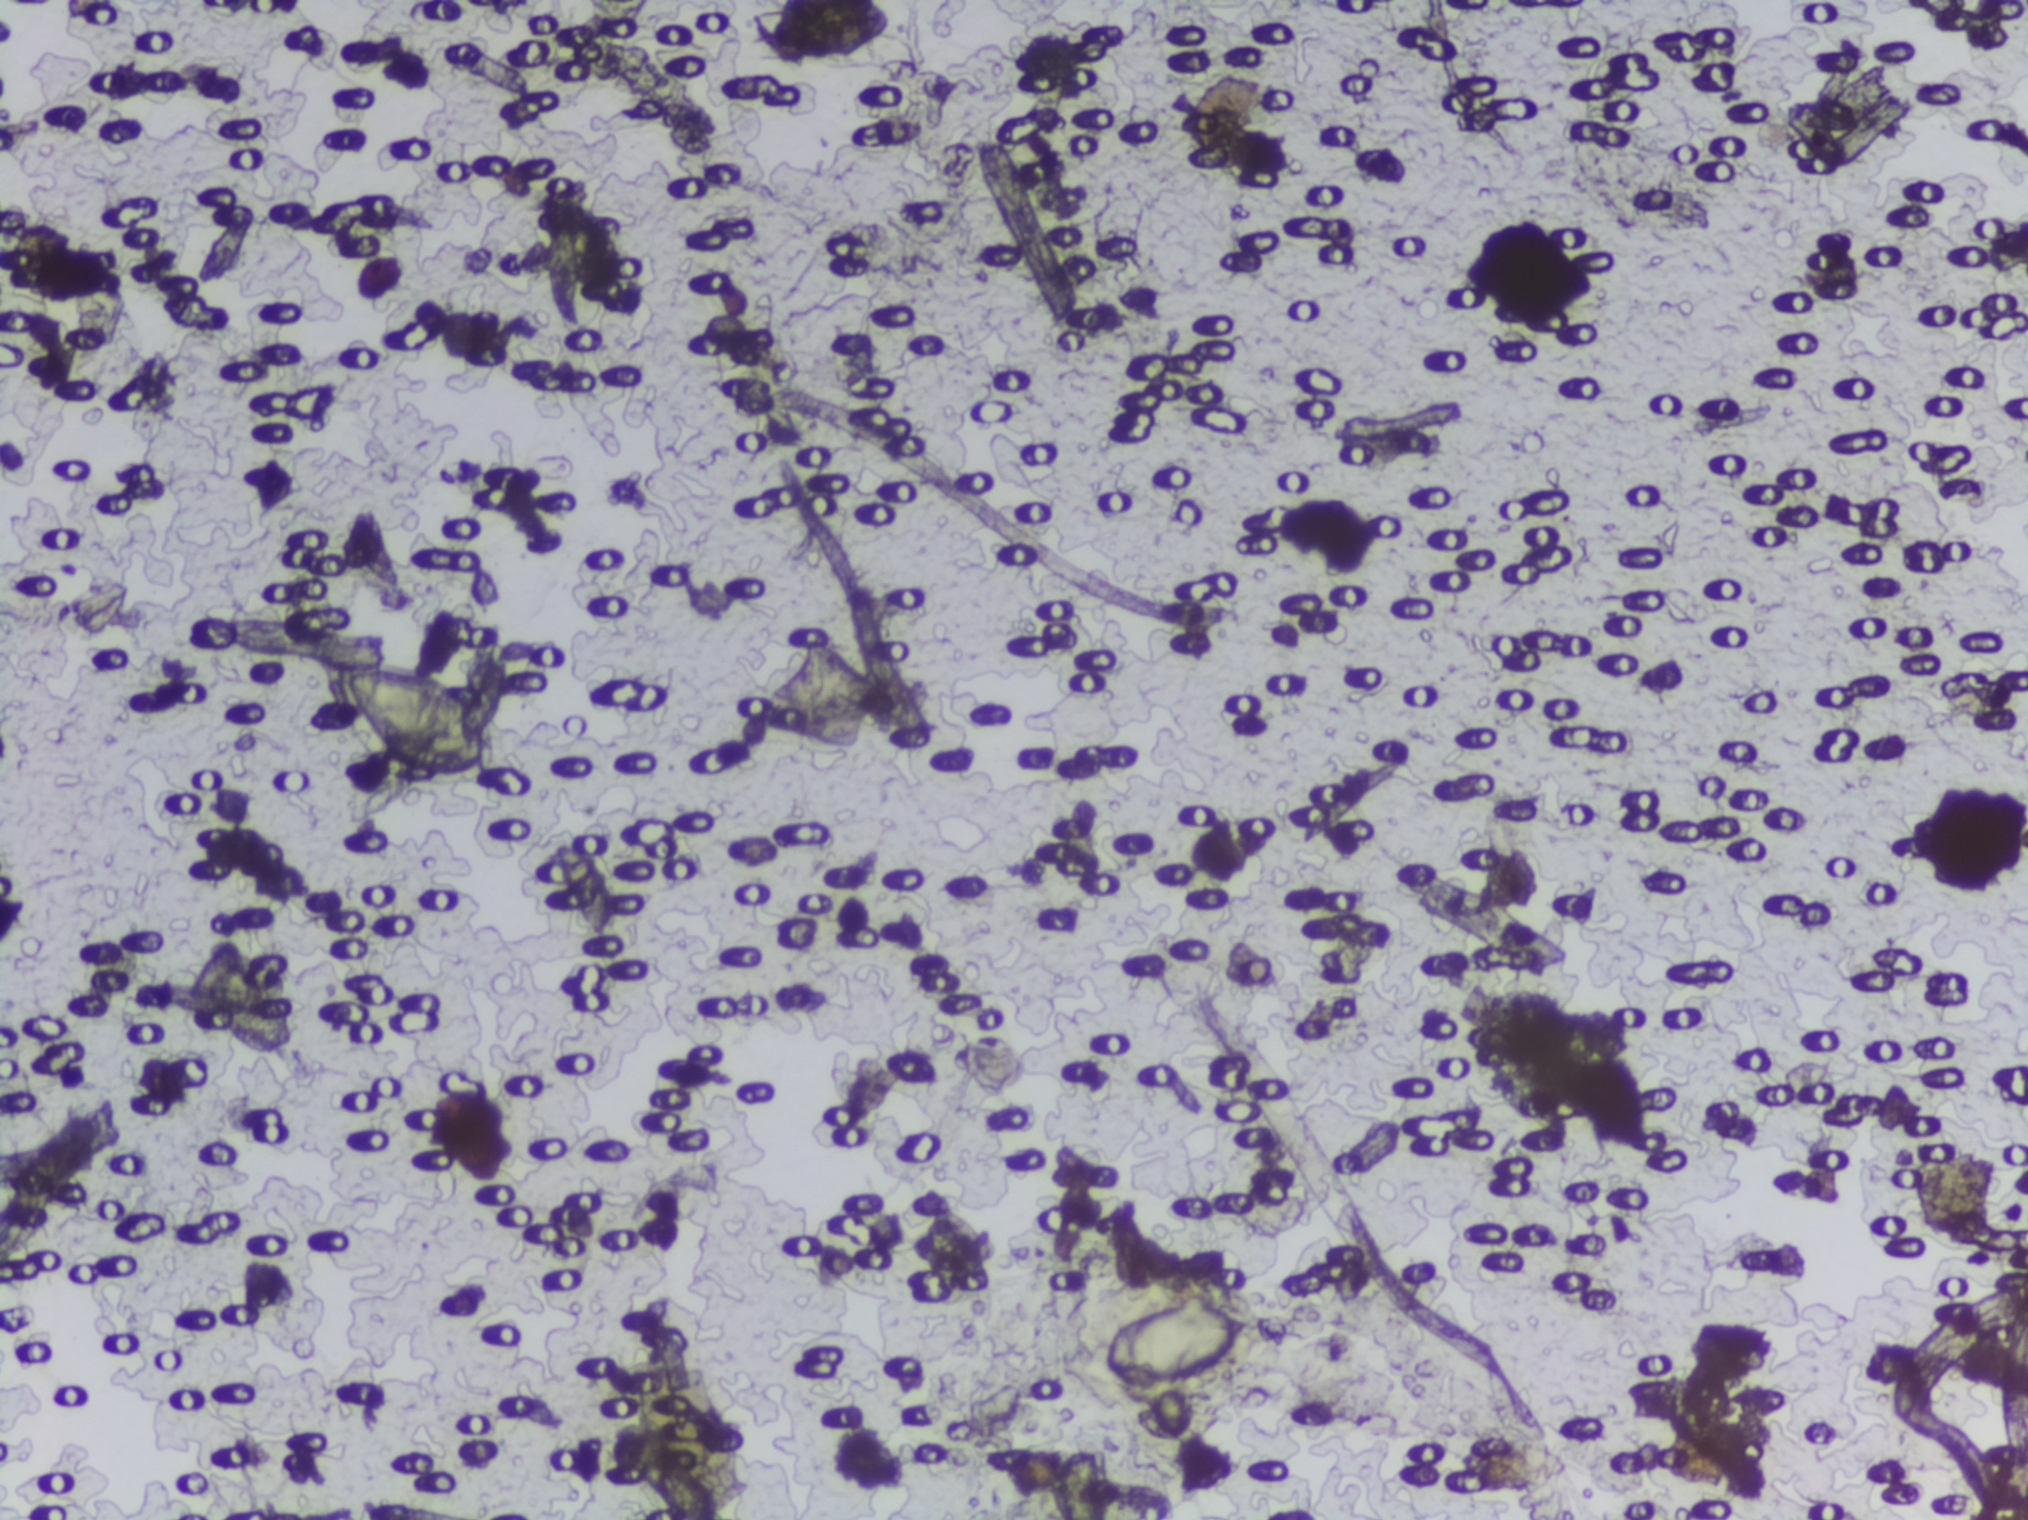
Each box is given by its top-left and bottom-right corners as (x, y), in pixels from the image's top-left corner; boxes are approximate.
Areas outlined as Schistosoma eggs: top-left (331, 648), bottom-right (514, 796); top-left (1091, 1296), bottom-right (1263, 1389). An outlined area can hold more than one egg.
Photomicrograph of a urine filtration membrane, 4× objective.